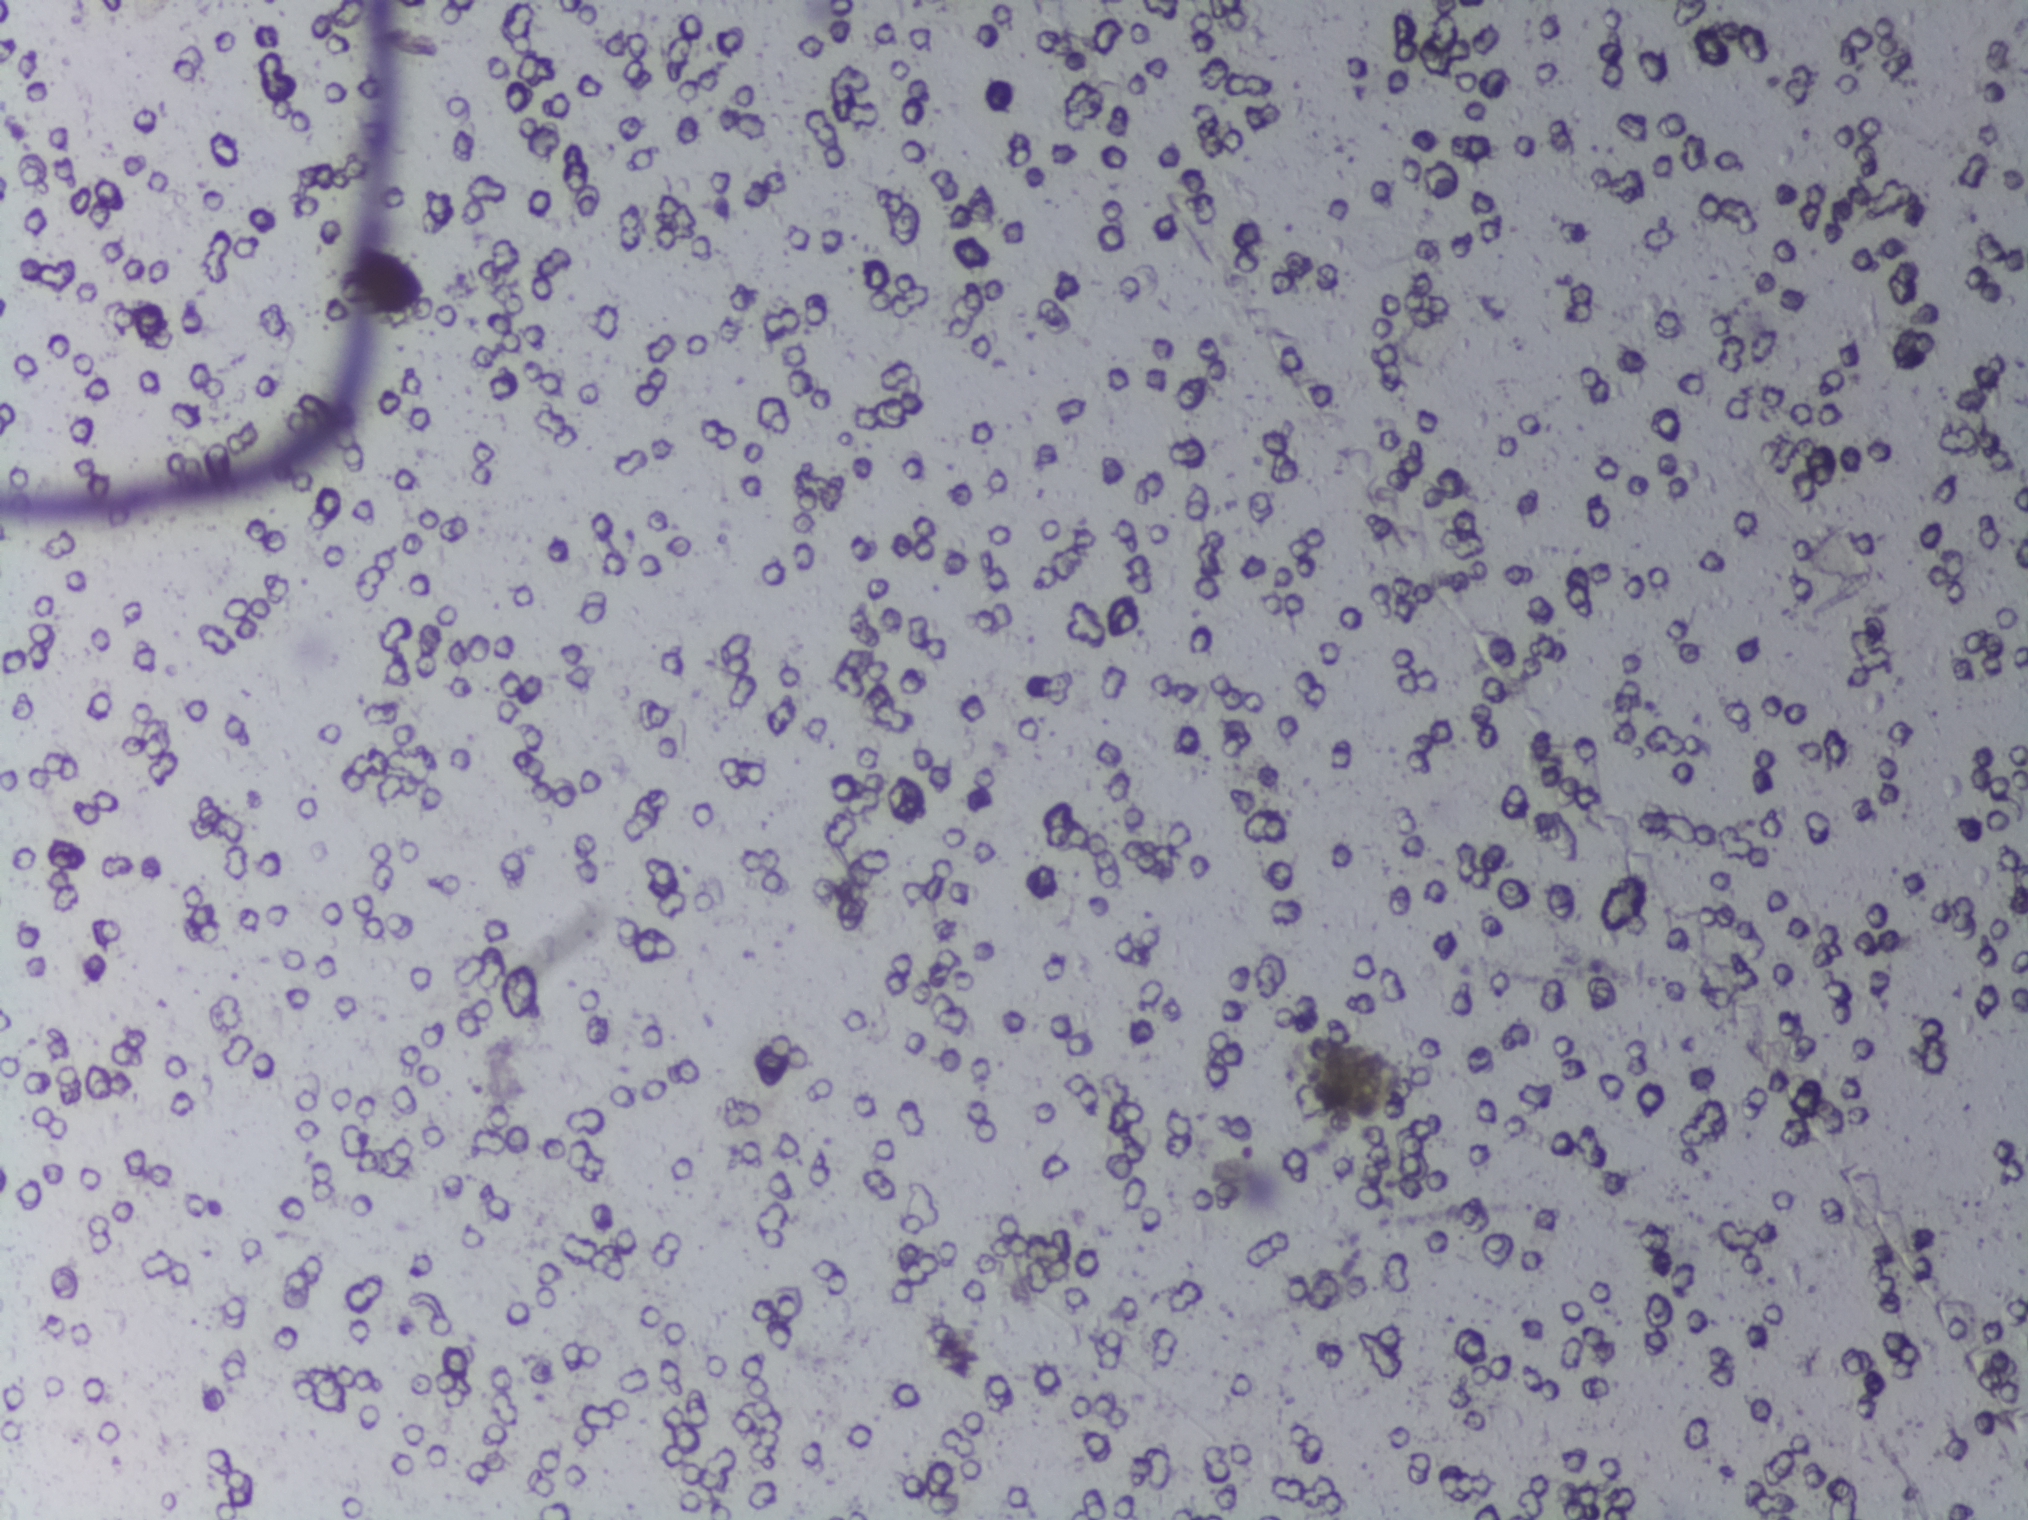
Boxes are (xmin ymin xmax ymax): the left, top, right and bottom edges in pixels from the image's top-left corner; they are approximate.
Schistosoma eggs: none outlined.
One field of view of a urine filter membrane, 4× objective, 2028 × 1520 pixels.